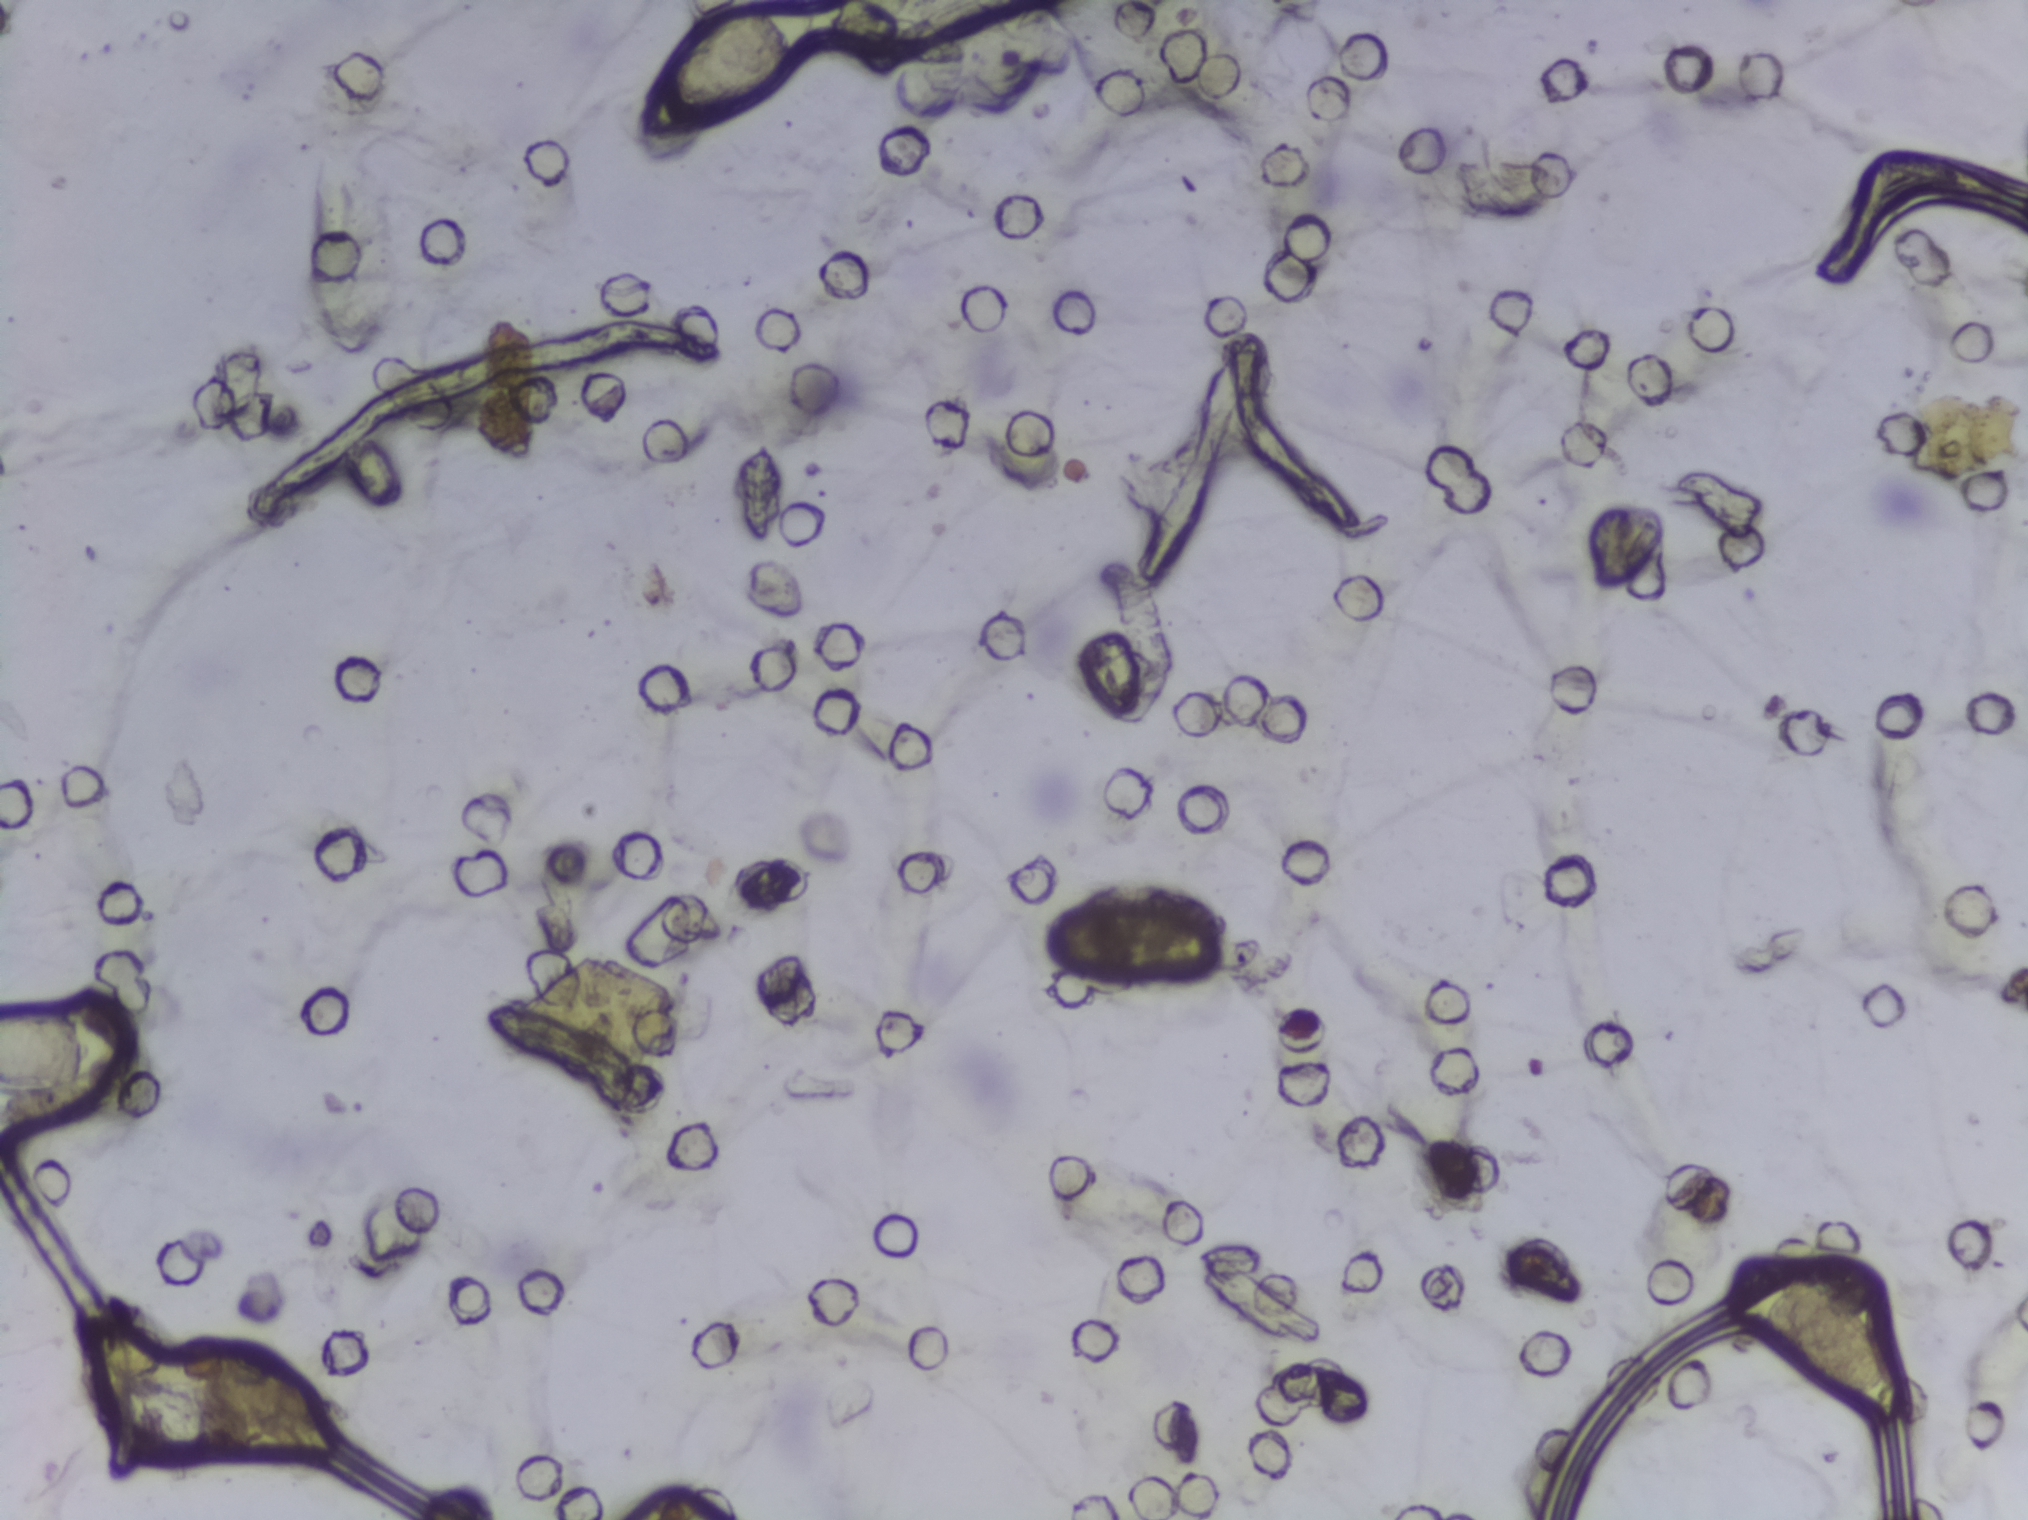
Microscope photograph (4× objective) of a membrane that a urine sample was filtered through.
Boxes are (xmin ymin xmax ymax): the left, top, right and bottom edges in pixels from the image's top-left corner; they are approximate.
Schistosoma eggs are outlined in three areas of this image, listed from left to right: (xmin=0 ymin=1002 xmax=127 ymax=1095) (reaching the left edge of the frame); (xmin=633 ymin=0 xmax=820 ymax=135) (reaching the top edge of the frame); (xmin=1730 ymin=1255 xmax=1899 ymax=1413). A single outlined area may contain several eggs.